Urine filtration membrane under a 4× objective, photographed by an automated digital microscope.
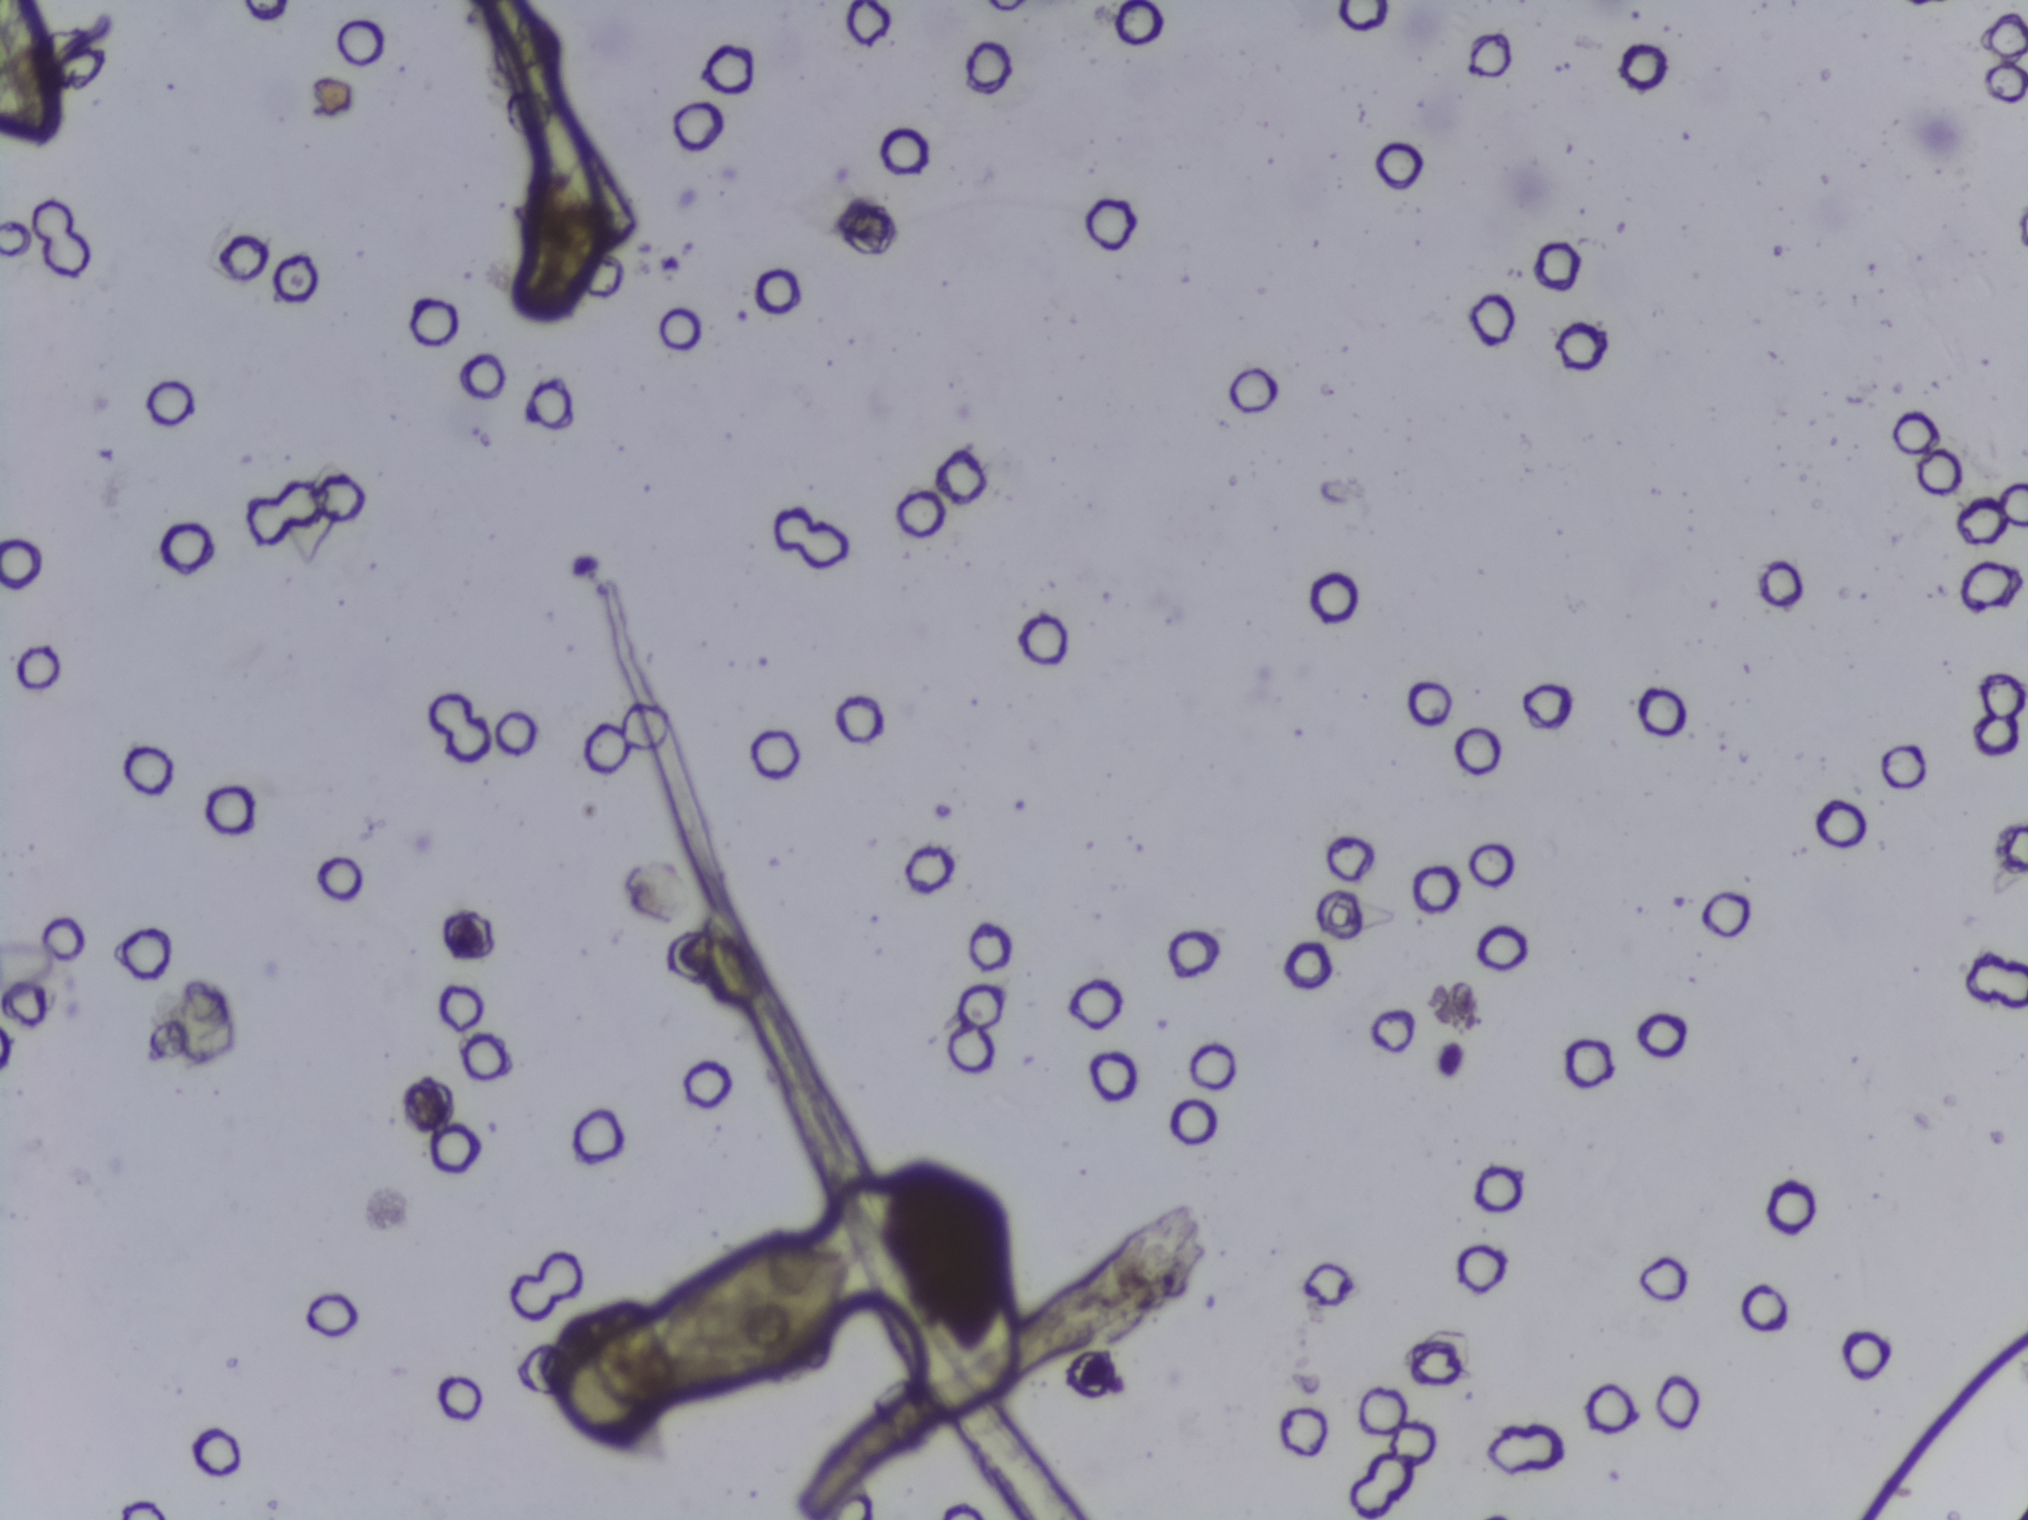
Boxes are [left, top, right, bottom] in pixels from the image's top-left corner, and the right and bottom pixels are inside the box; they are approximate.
{"schistosoma_egg_areas_xyxy_px": [[546, 1234, 864, 1466]]}
A single outlined area may contain several eggs.